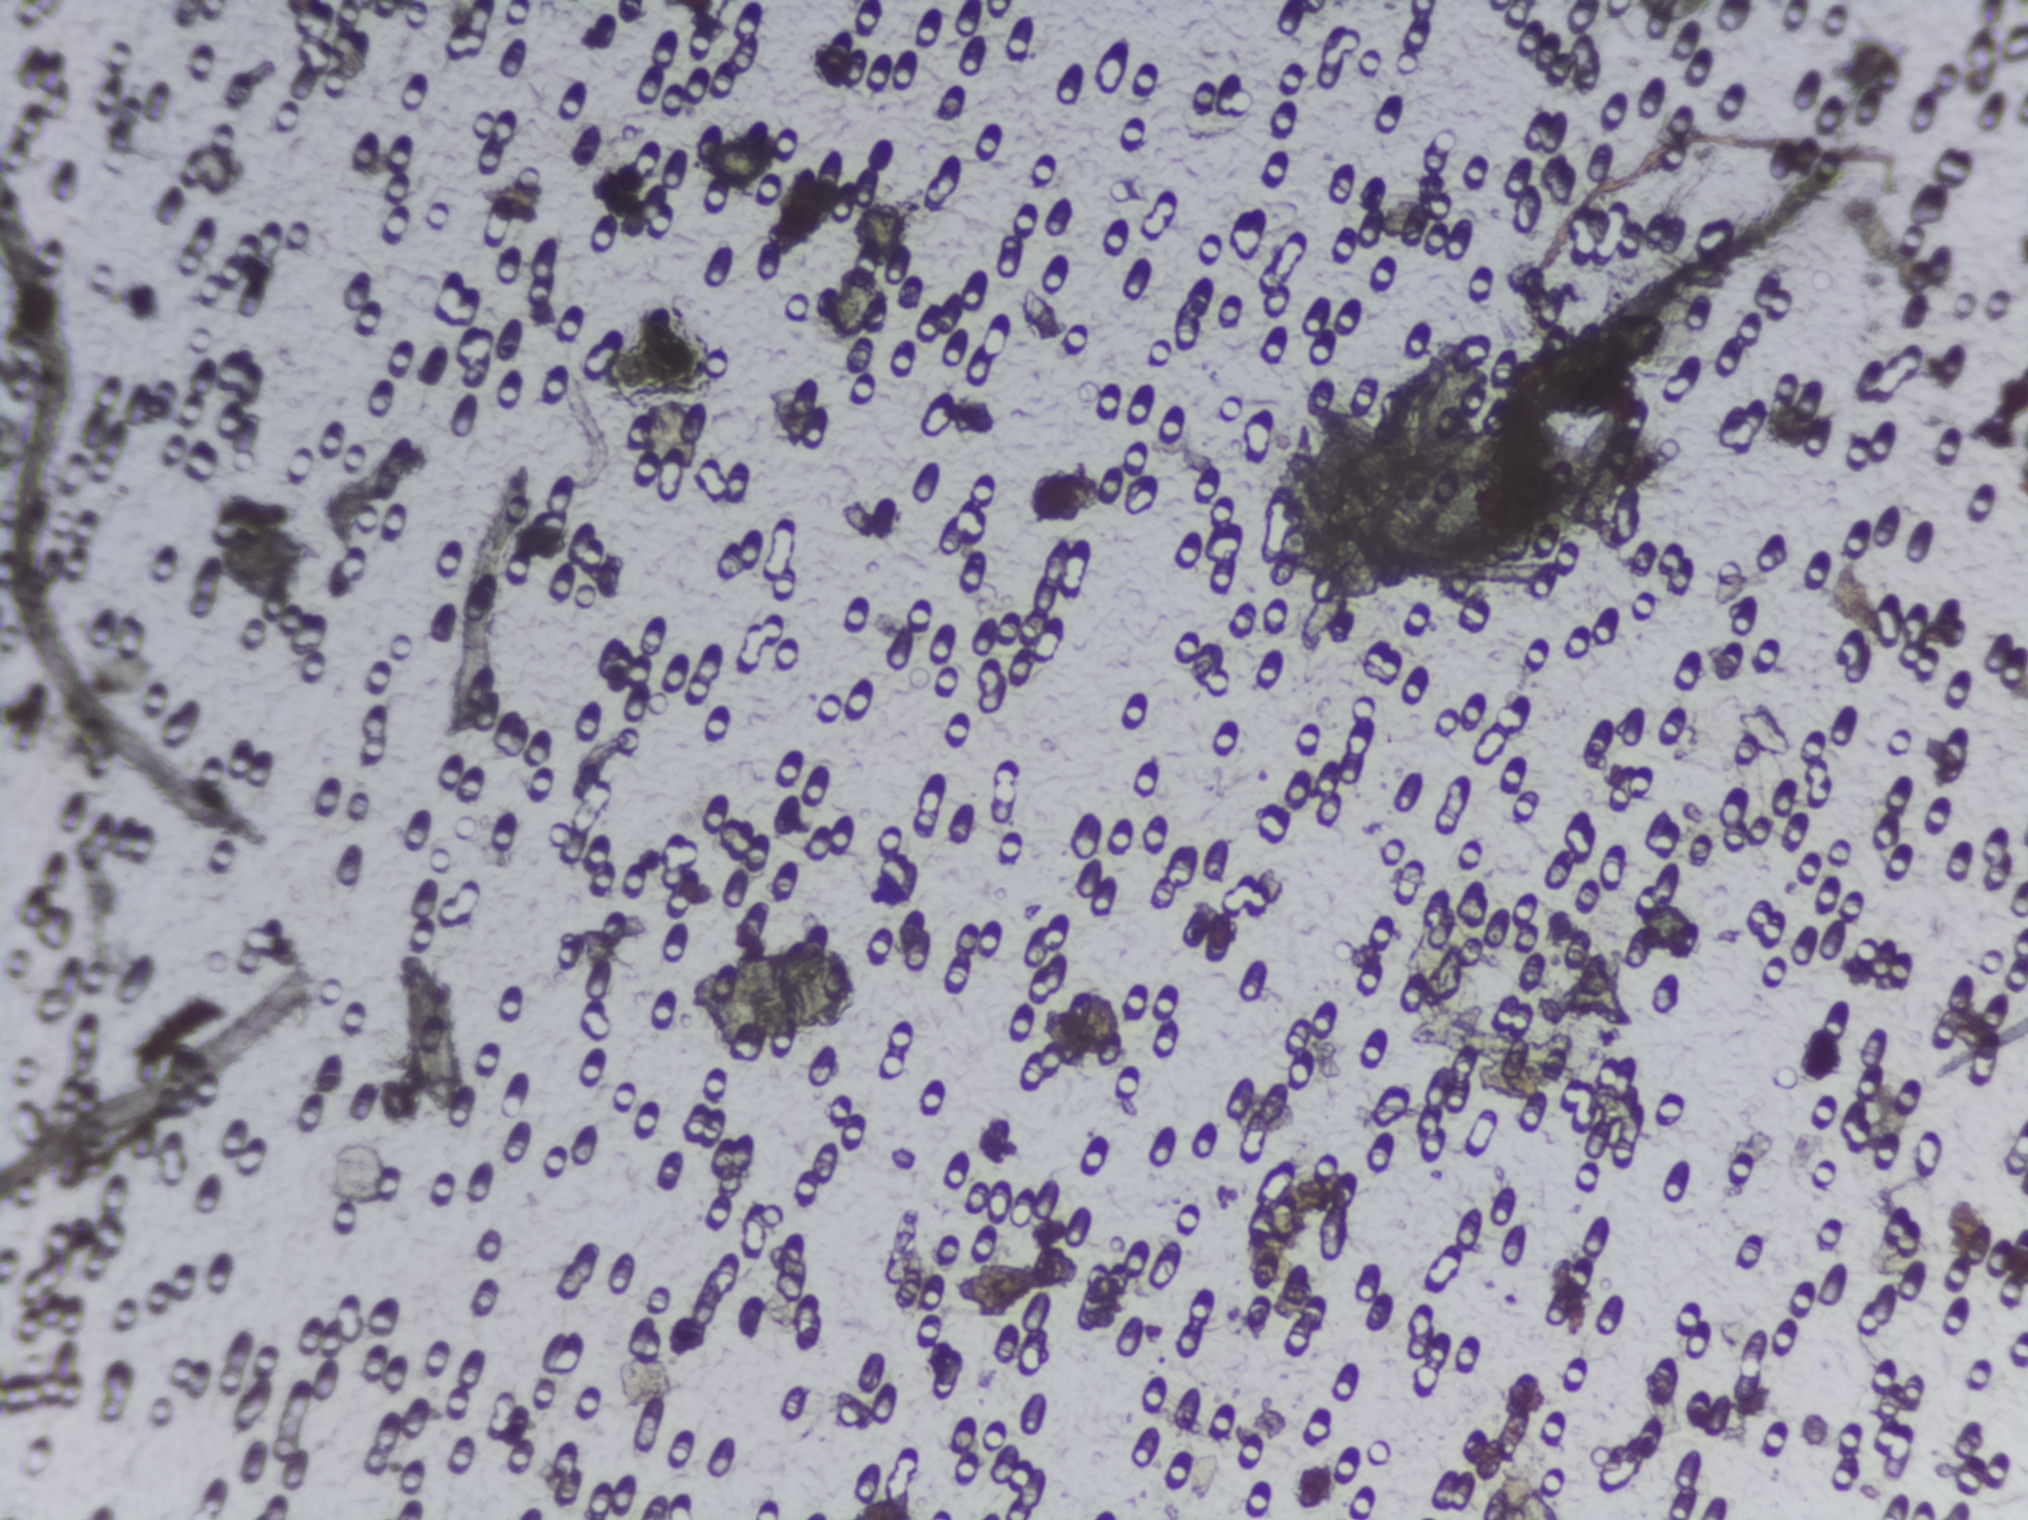
Photomicrograph of a urine filtration membrane, 4× objective.
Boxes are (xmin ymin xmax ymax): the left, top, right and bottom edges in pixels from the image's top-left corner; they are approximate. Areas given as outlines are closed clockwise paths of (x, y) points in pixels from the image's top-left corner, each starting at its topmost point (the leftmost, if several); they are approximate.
No Schistosoma egg is outlined in this image's expert annotation.